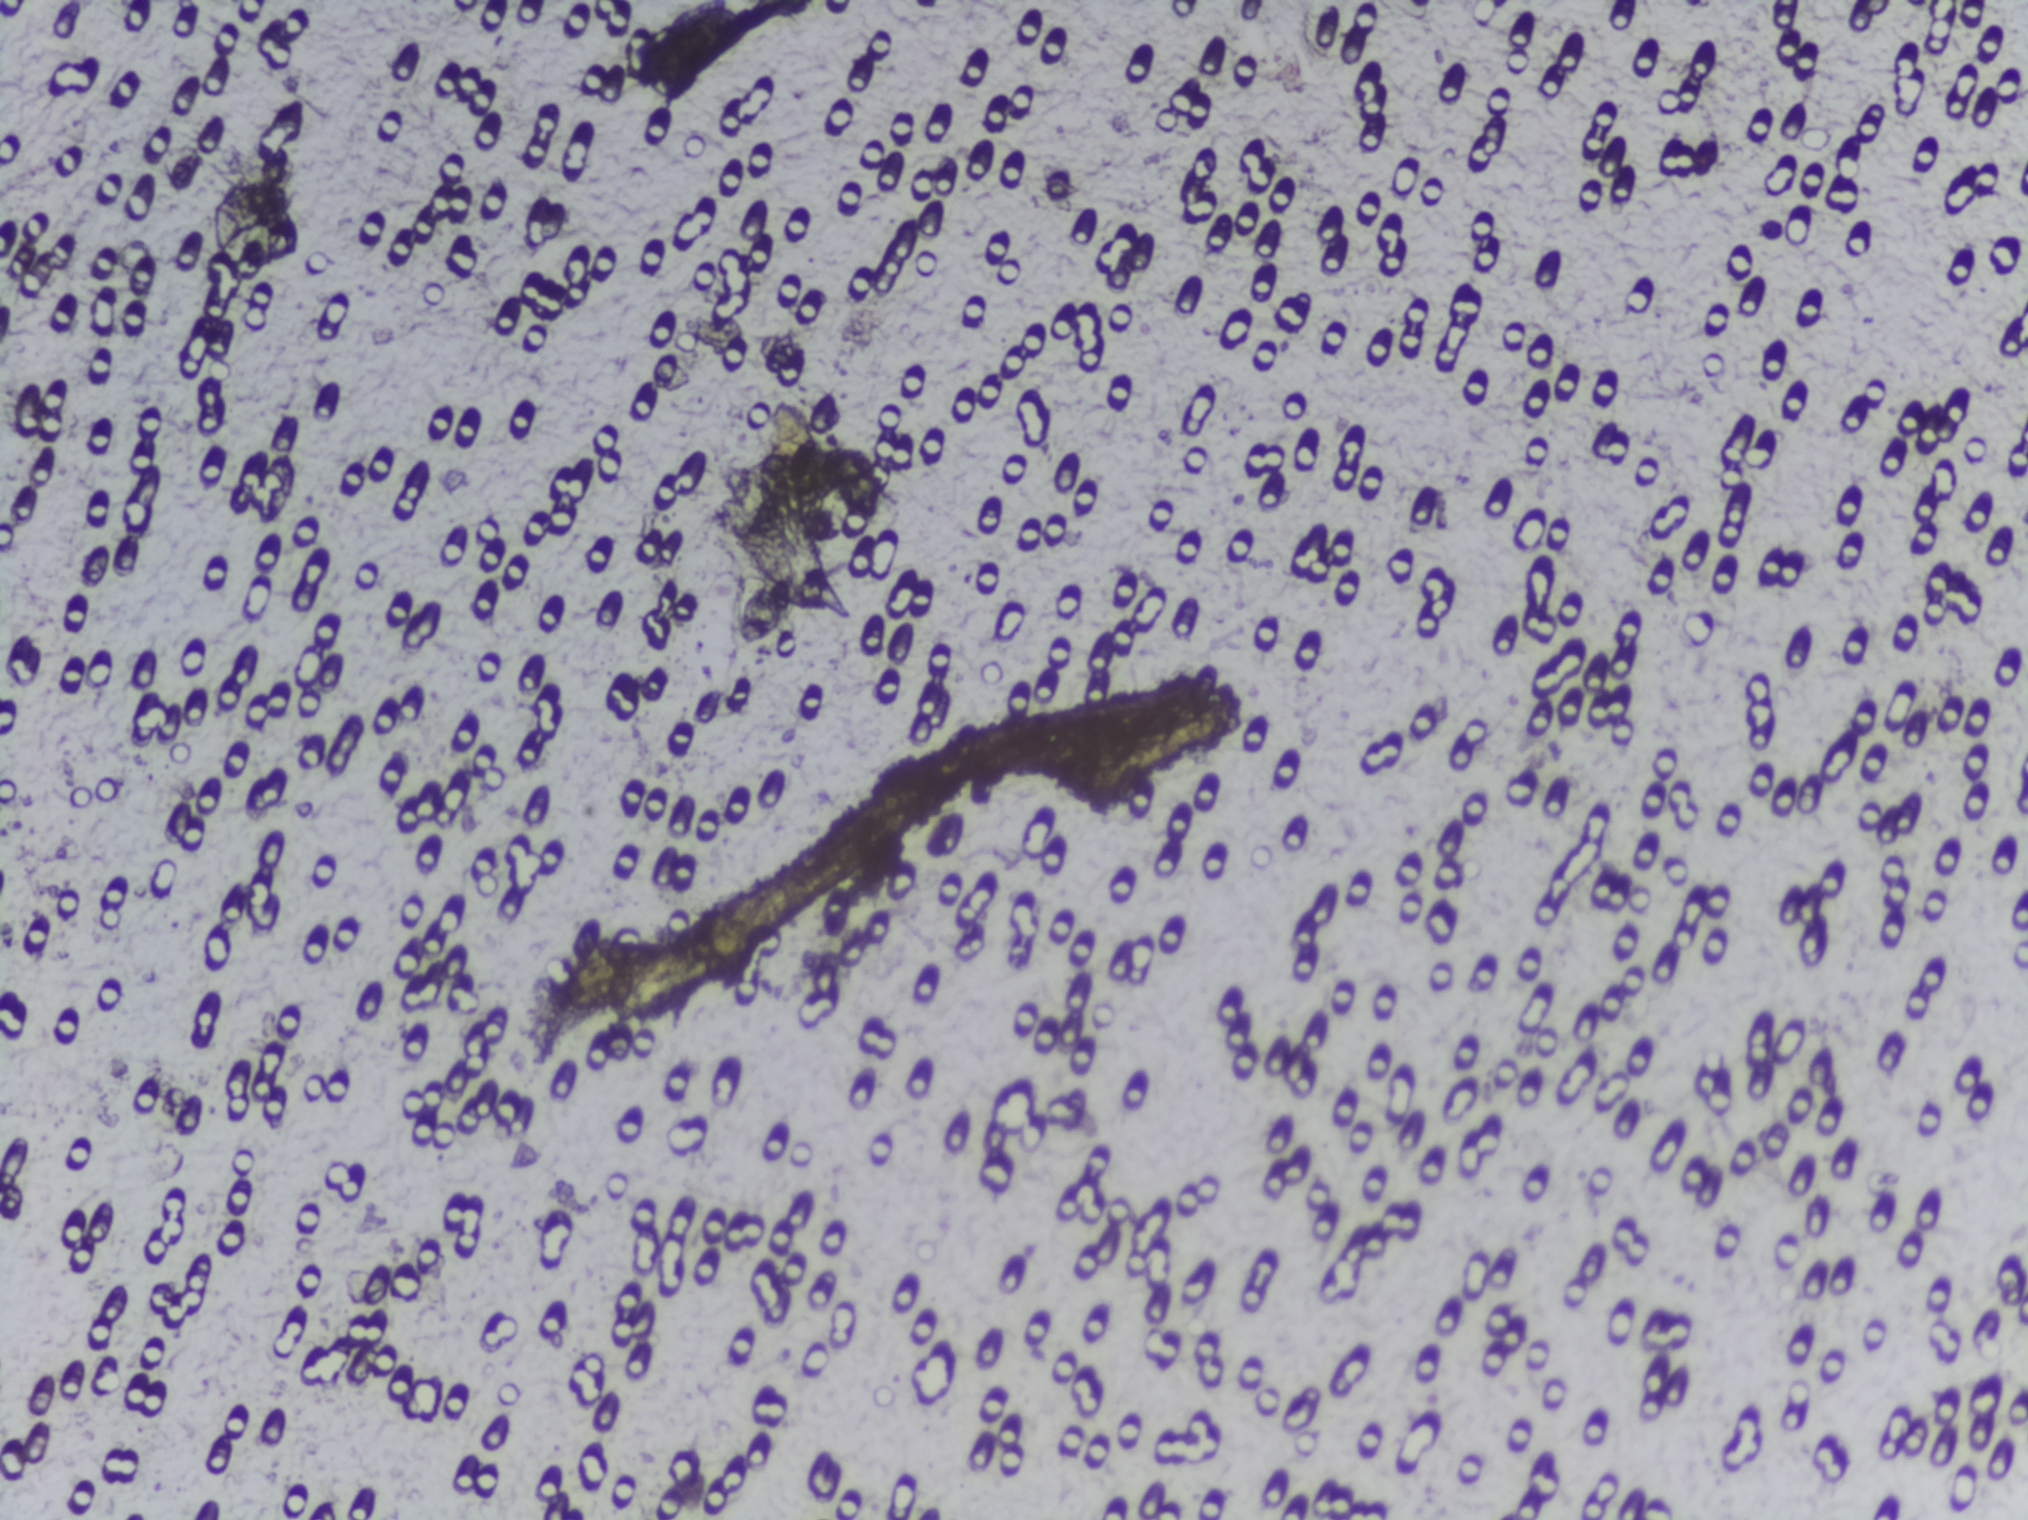
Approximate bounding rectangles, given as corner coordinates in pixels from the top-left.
The expert annotation marks no Schistosoma egg in this field of view.
Urine filter membrane photographed through a 4× microscope objective.